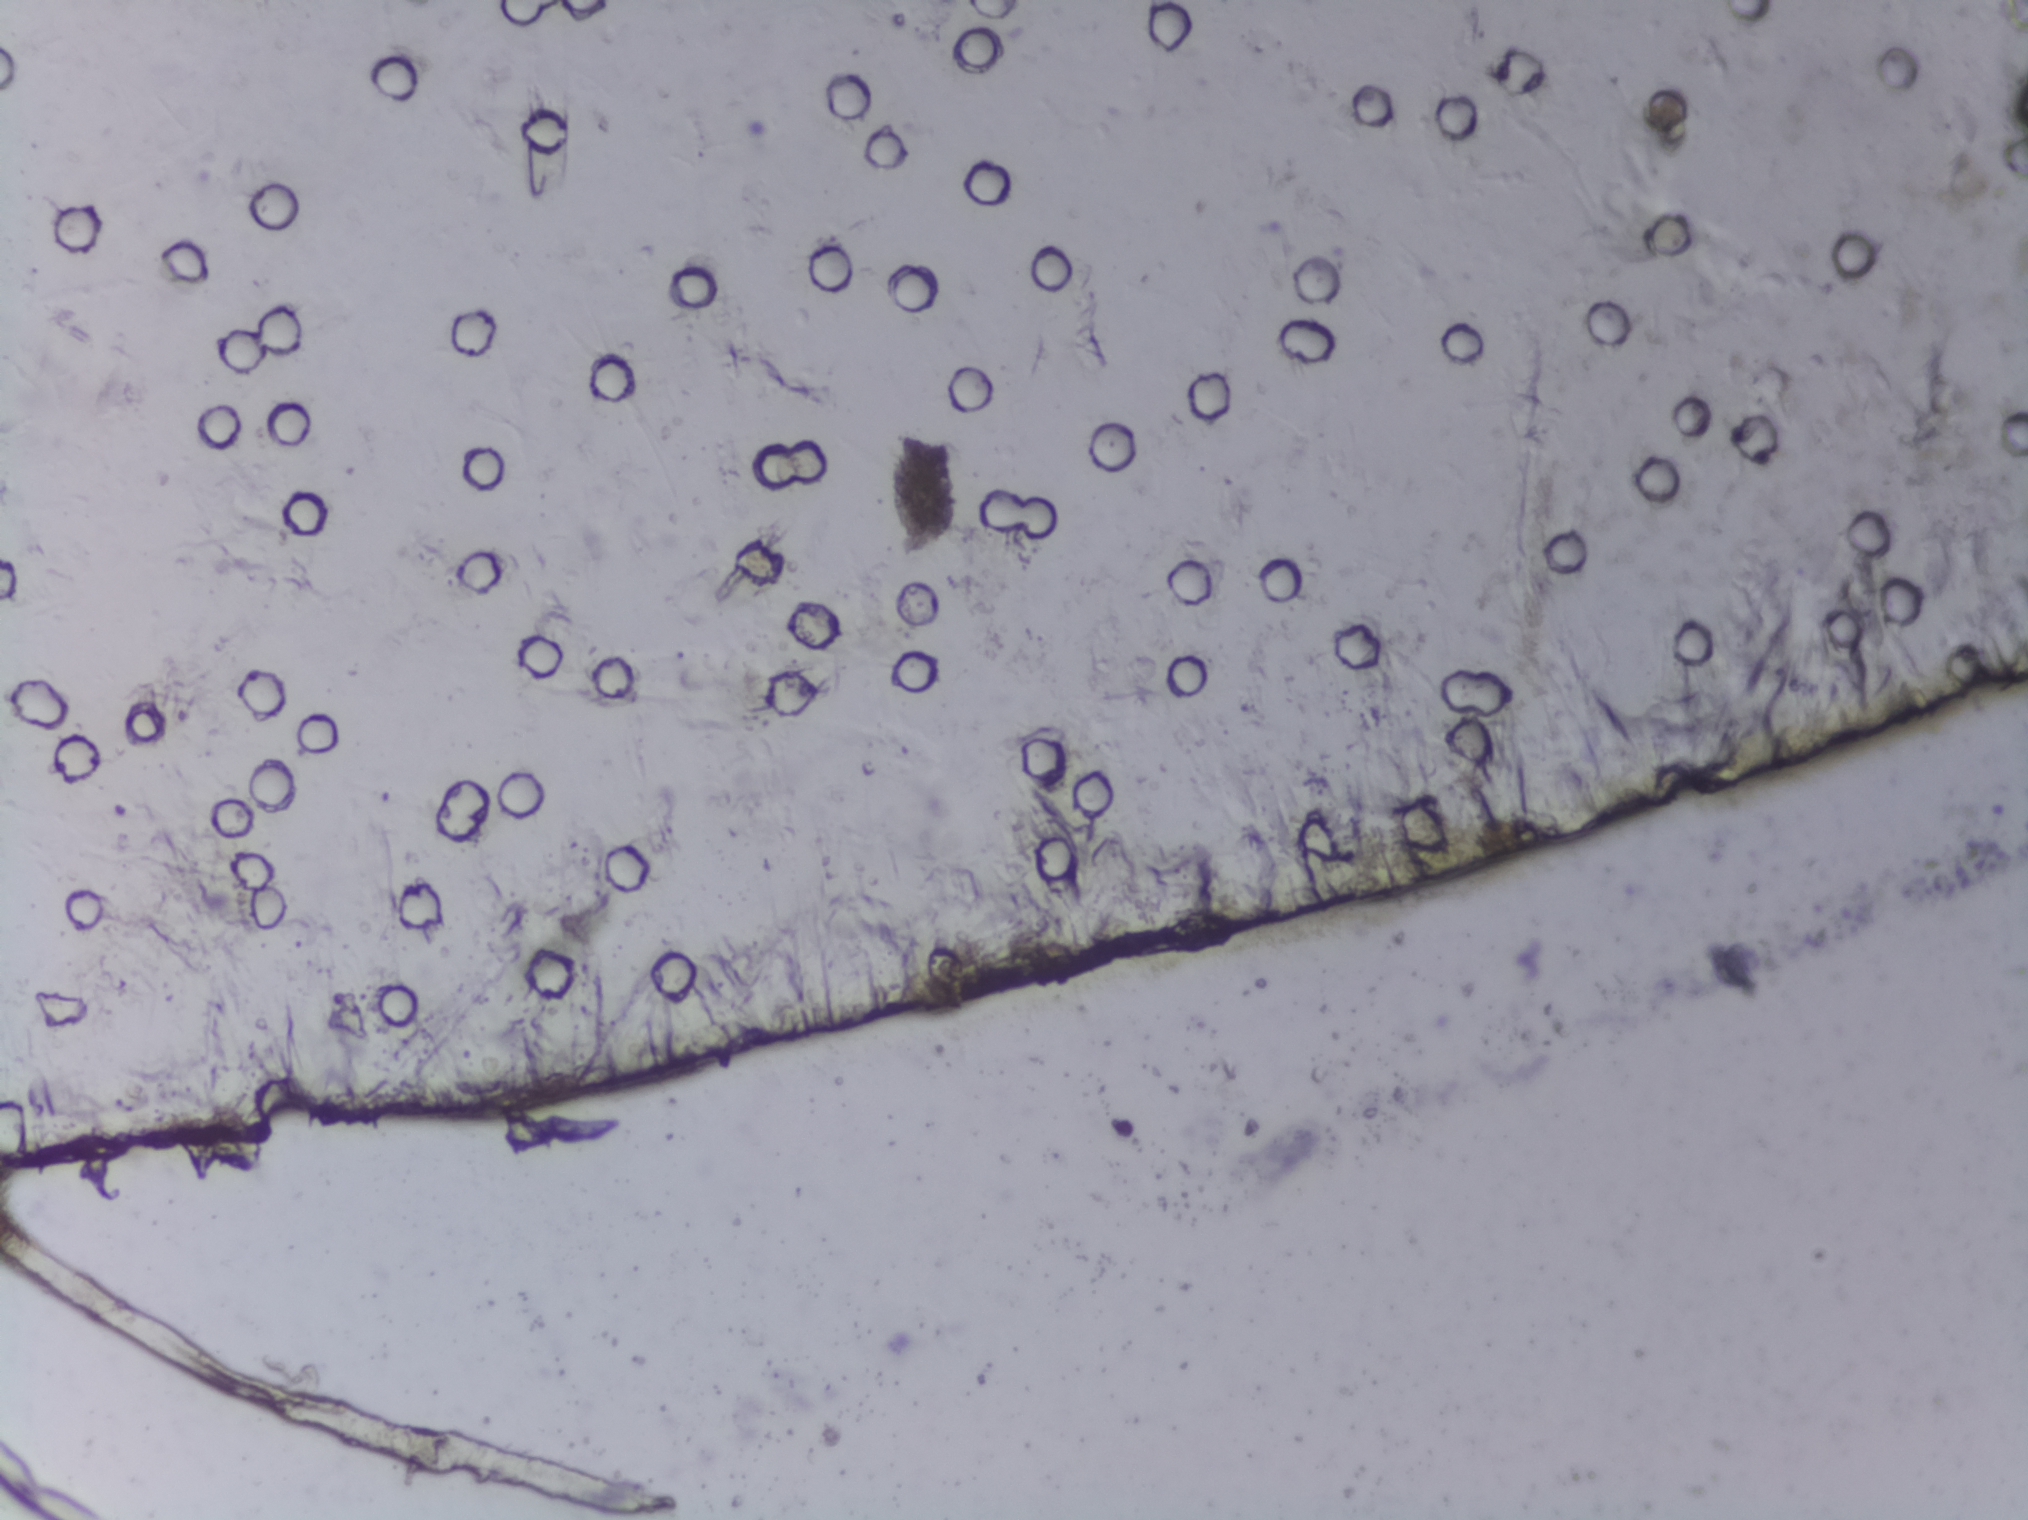
Urine filter membrane photographed through a 4× microscope objective.
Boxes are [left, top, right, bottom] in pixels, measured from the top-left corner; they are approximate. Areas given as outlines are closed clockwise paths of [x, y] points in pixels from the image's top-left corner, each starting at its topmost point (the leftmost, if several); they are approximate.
The expert annotation outlines no Schistosoma egg in this image.